Photograph from an automated digital microscope: urine filter membrane, 4× objective. The field of view is about 1.5 mm × 1.1 mm.
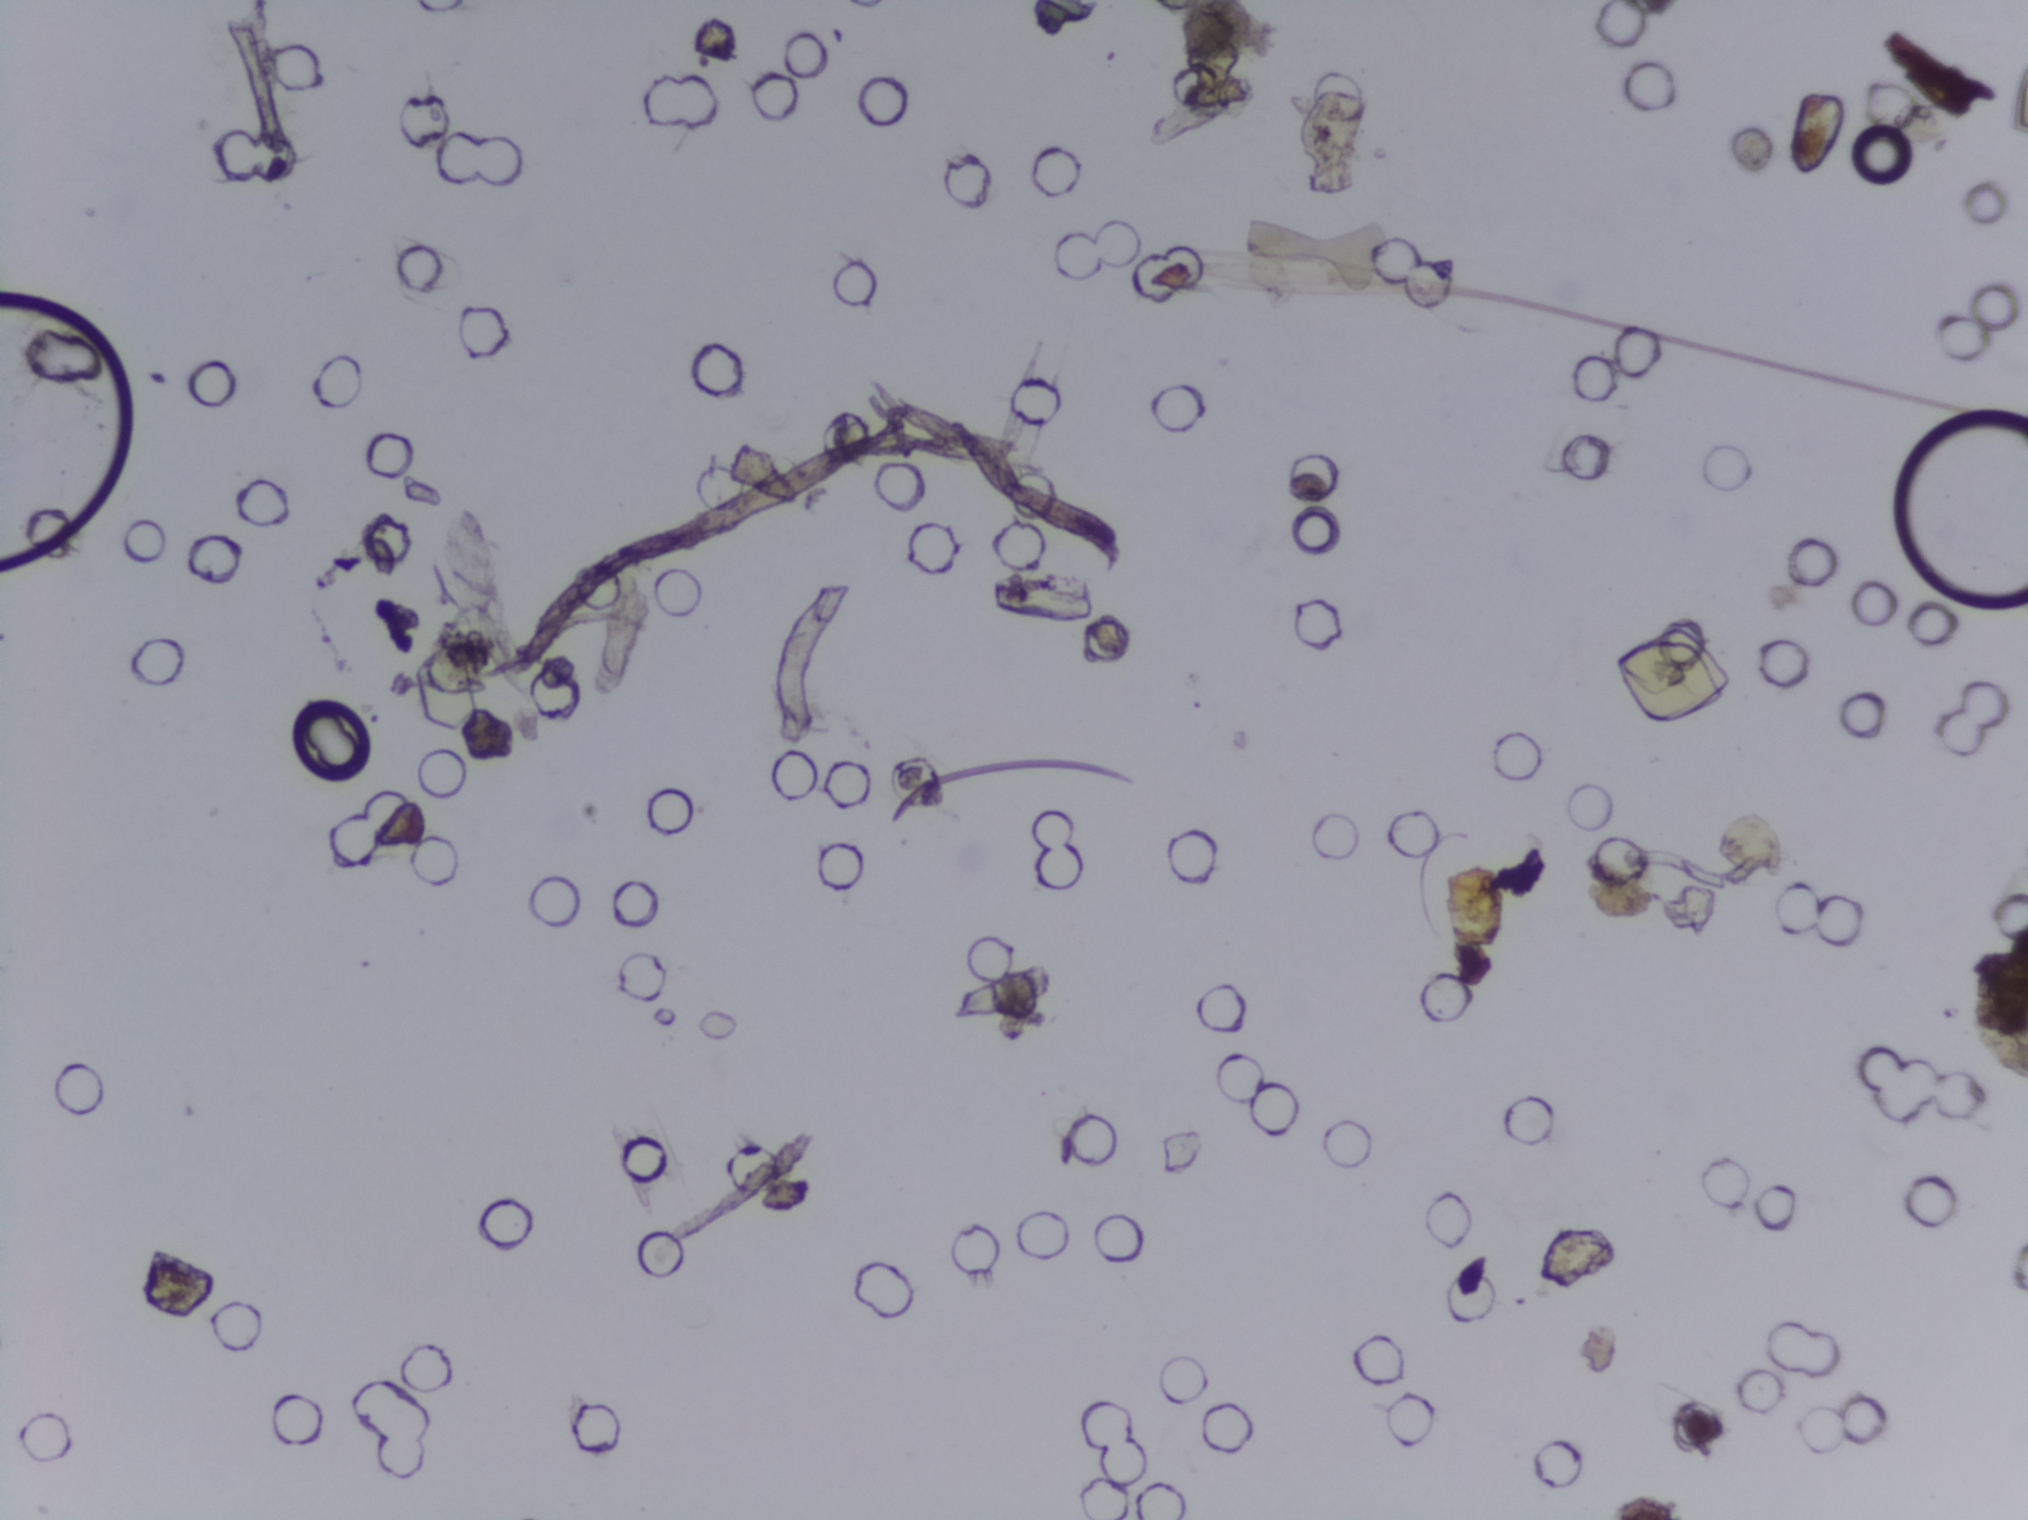
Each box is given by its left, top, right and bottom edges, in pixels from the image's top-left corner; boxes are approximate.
Schistosoma eggs: none outlined.